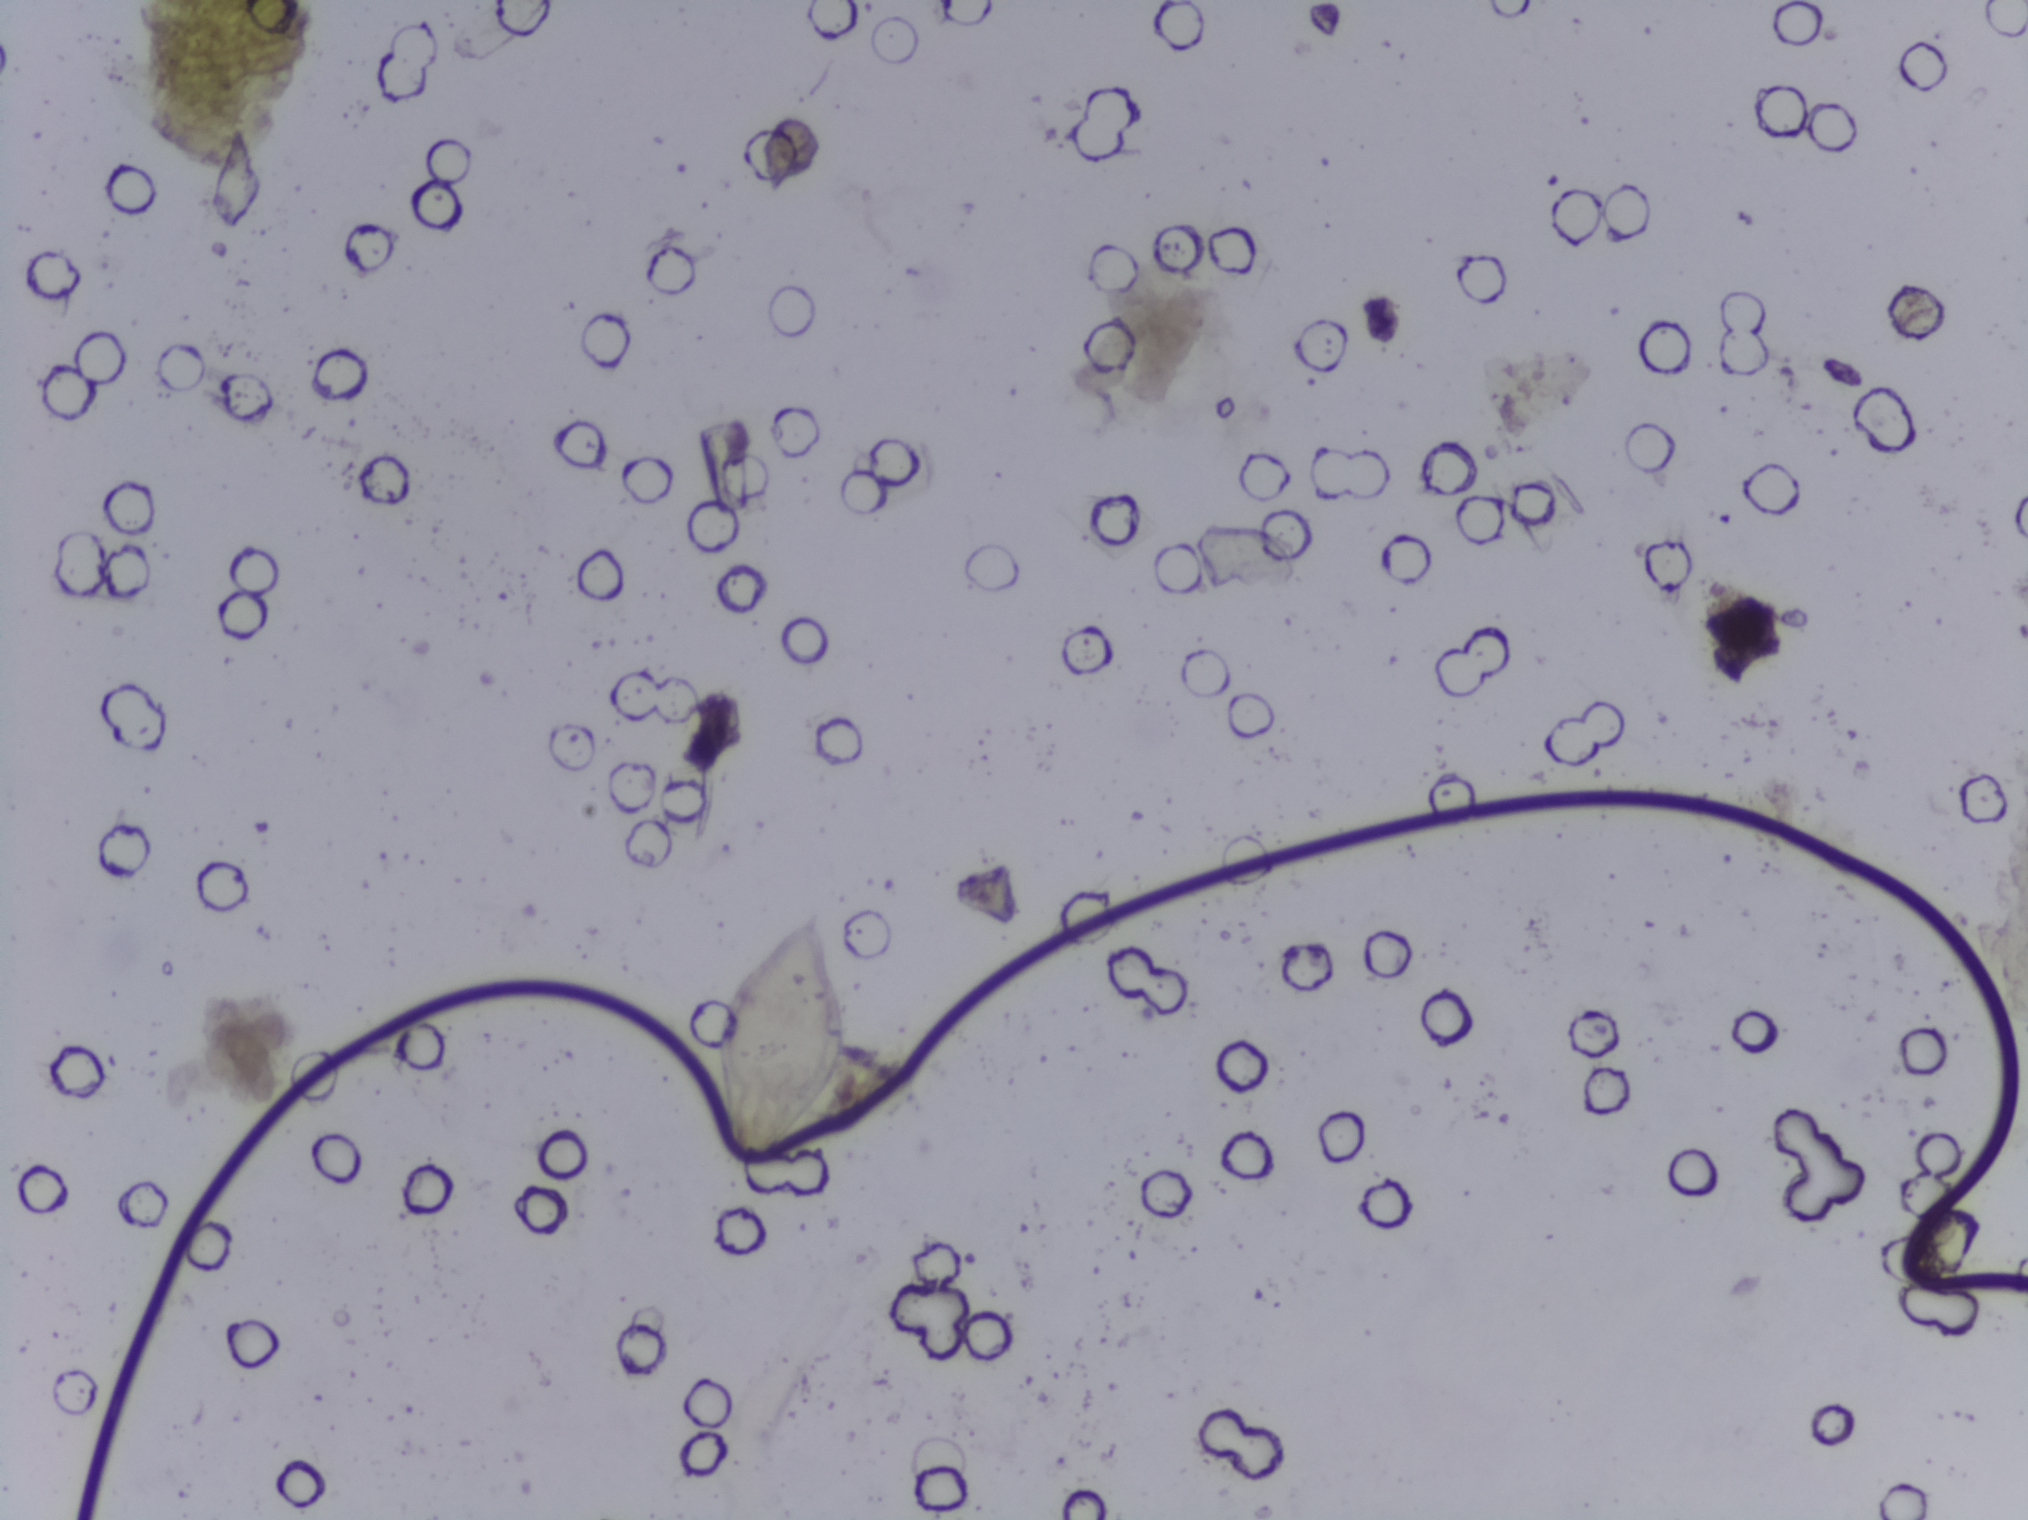
Photomicrograph of a urine filtration membrane, 4× objective. The image covers about 1.5 × 1.1 mm of the membrane.
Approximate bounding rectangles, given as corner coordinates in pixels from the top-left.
Areas outlined as Schistosoma eggs: (x1=706, y1=909, x2=864, y2=1179). A single outlined area may contain several eggs.